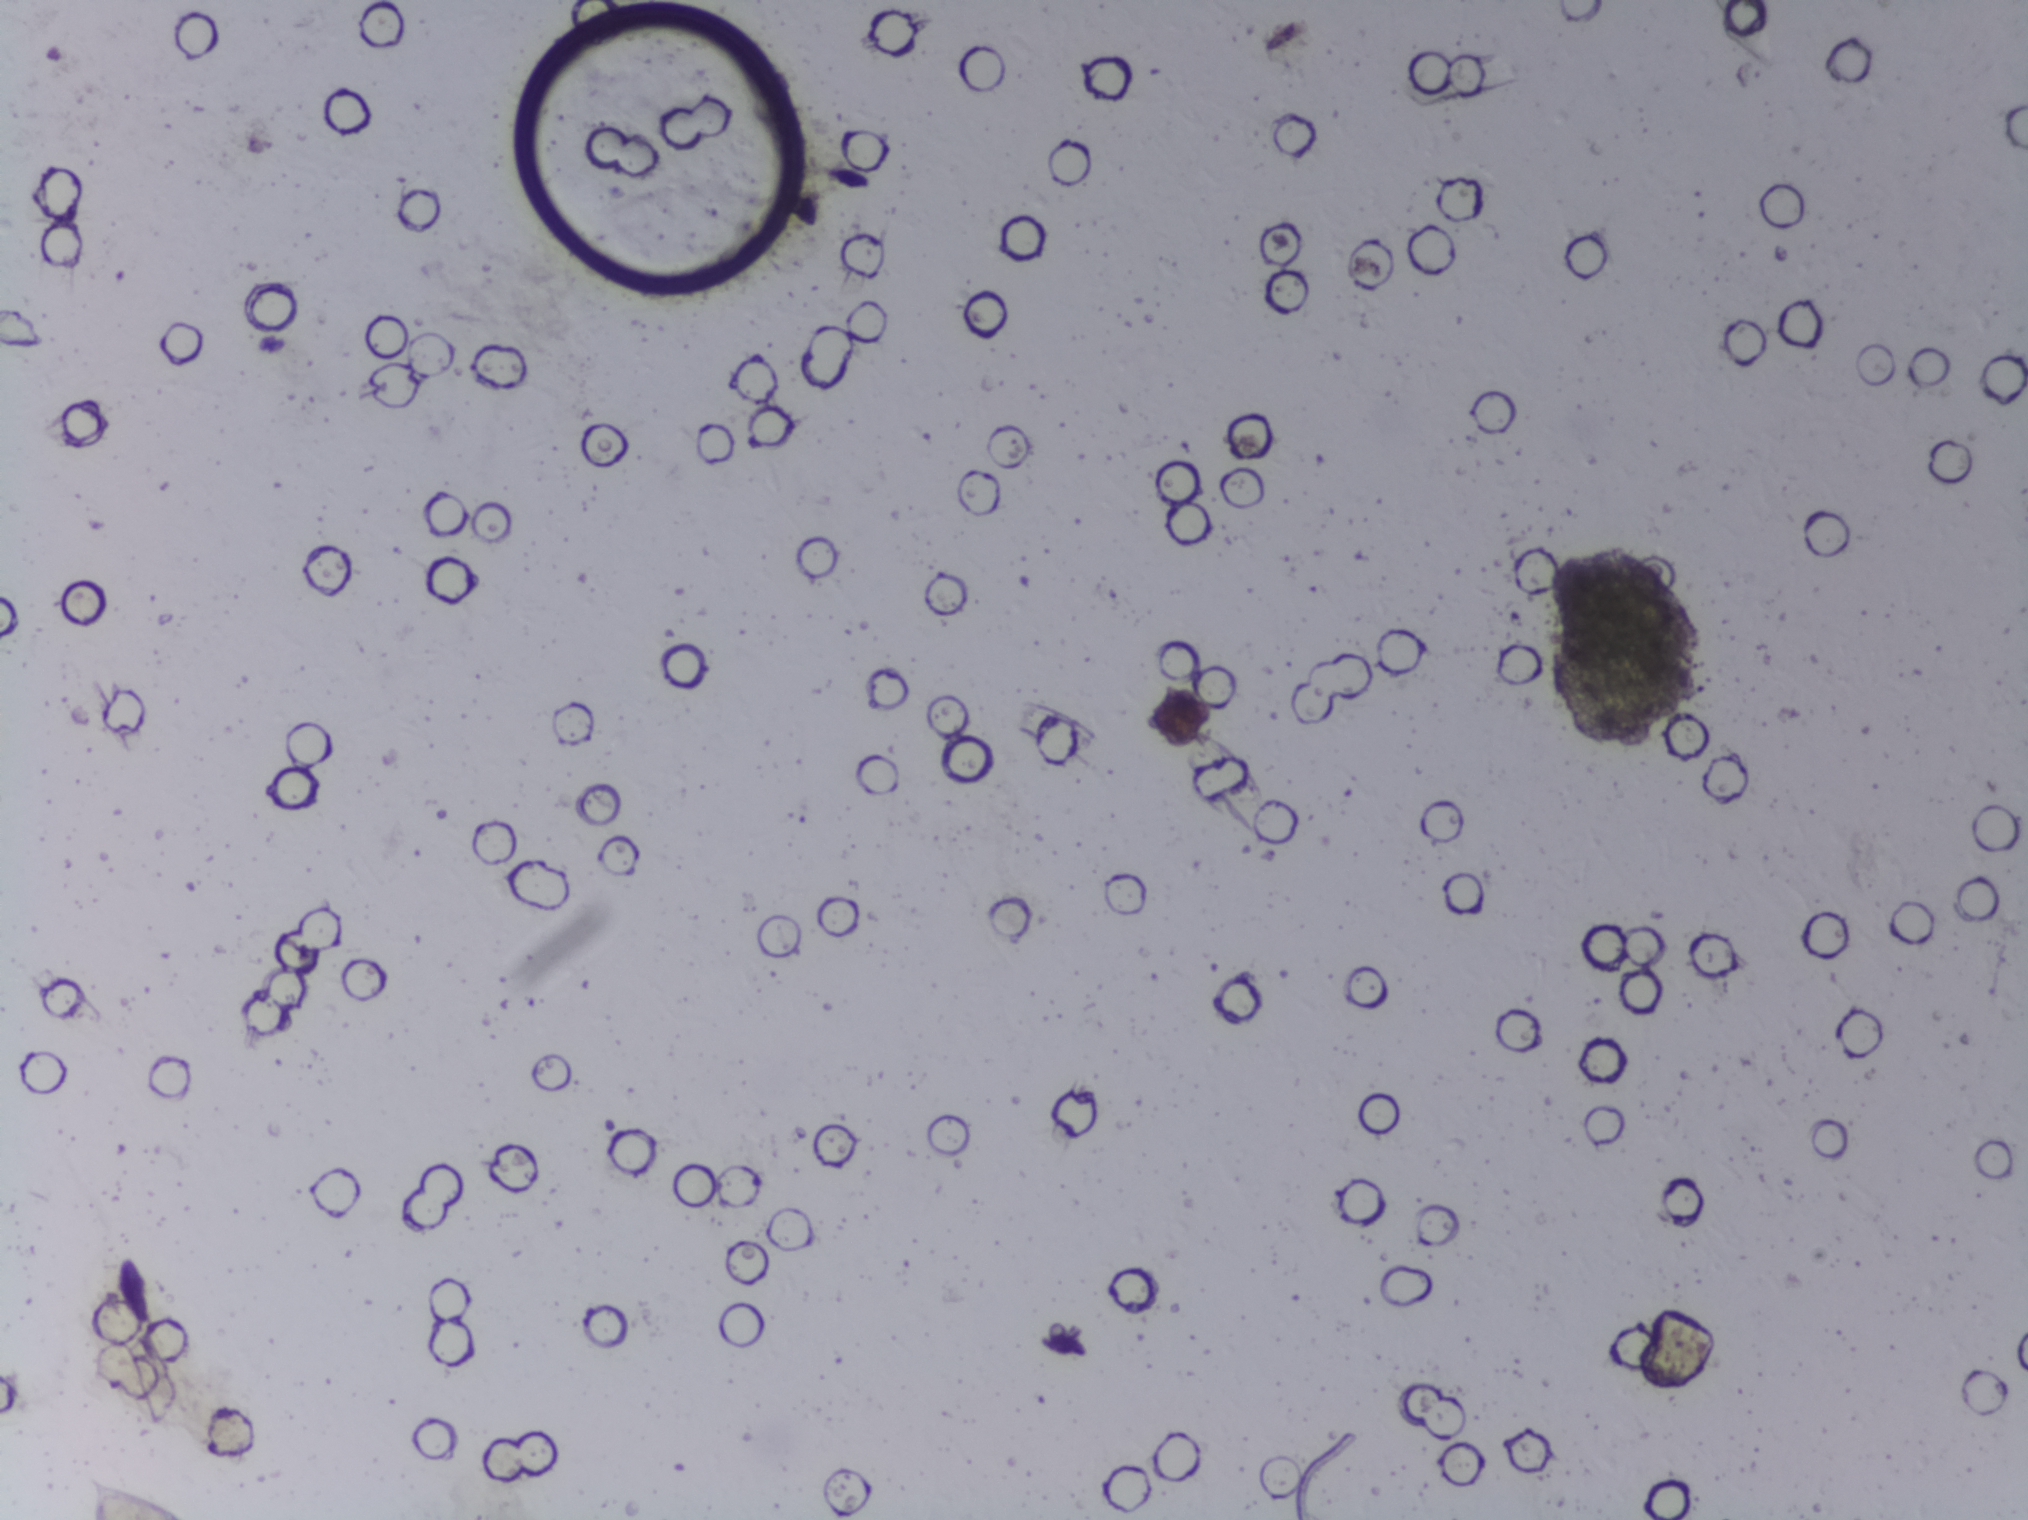
Urine filtration membrane under a 4× objective, photographed by an automated digital microscope.
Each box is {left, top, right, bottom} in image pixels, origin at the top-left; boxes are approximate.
Schistosoma eggs, outlined areas: {87, 1467, 184, 1519} (reaching the bottom edge of the frame). An outlined area can hold more than one egg. A marked egg may occasionally be S. mansoni rather than S. haematobium.